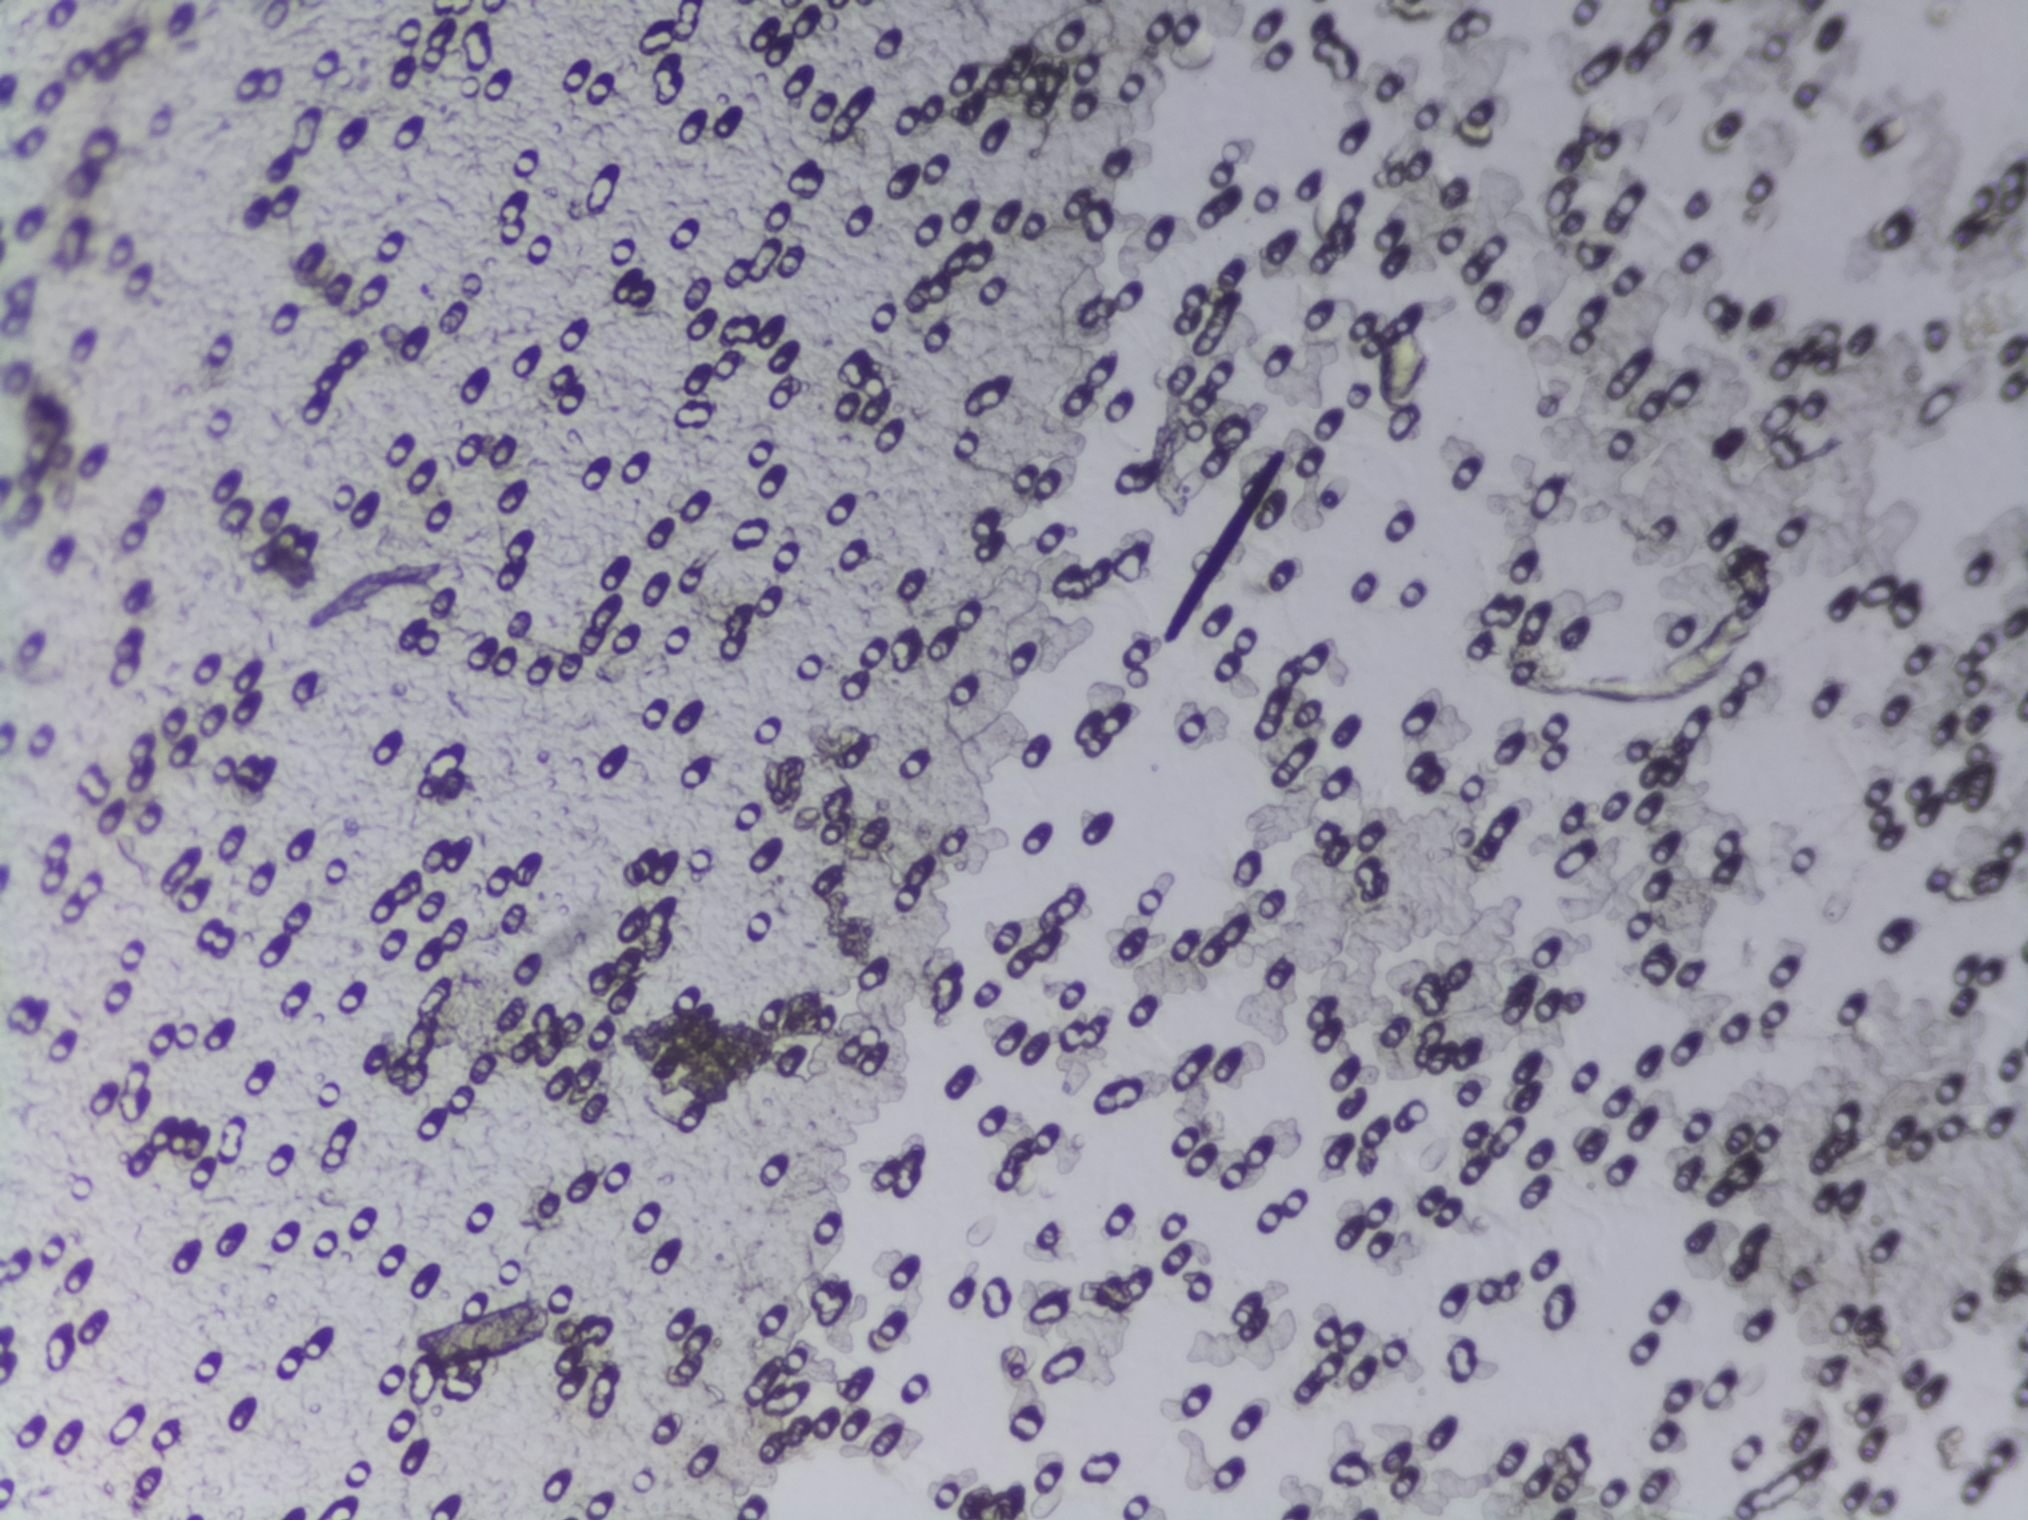
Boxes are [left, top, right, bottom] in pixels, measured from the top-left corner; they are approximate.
No area of this image was outlined as a Schistosoma egg.
Urine filtration membrane under a 4× objective, photographed by an automated digital microscope. Field of view: about 1.5 mm wide and 1.1 mm high.